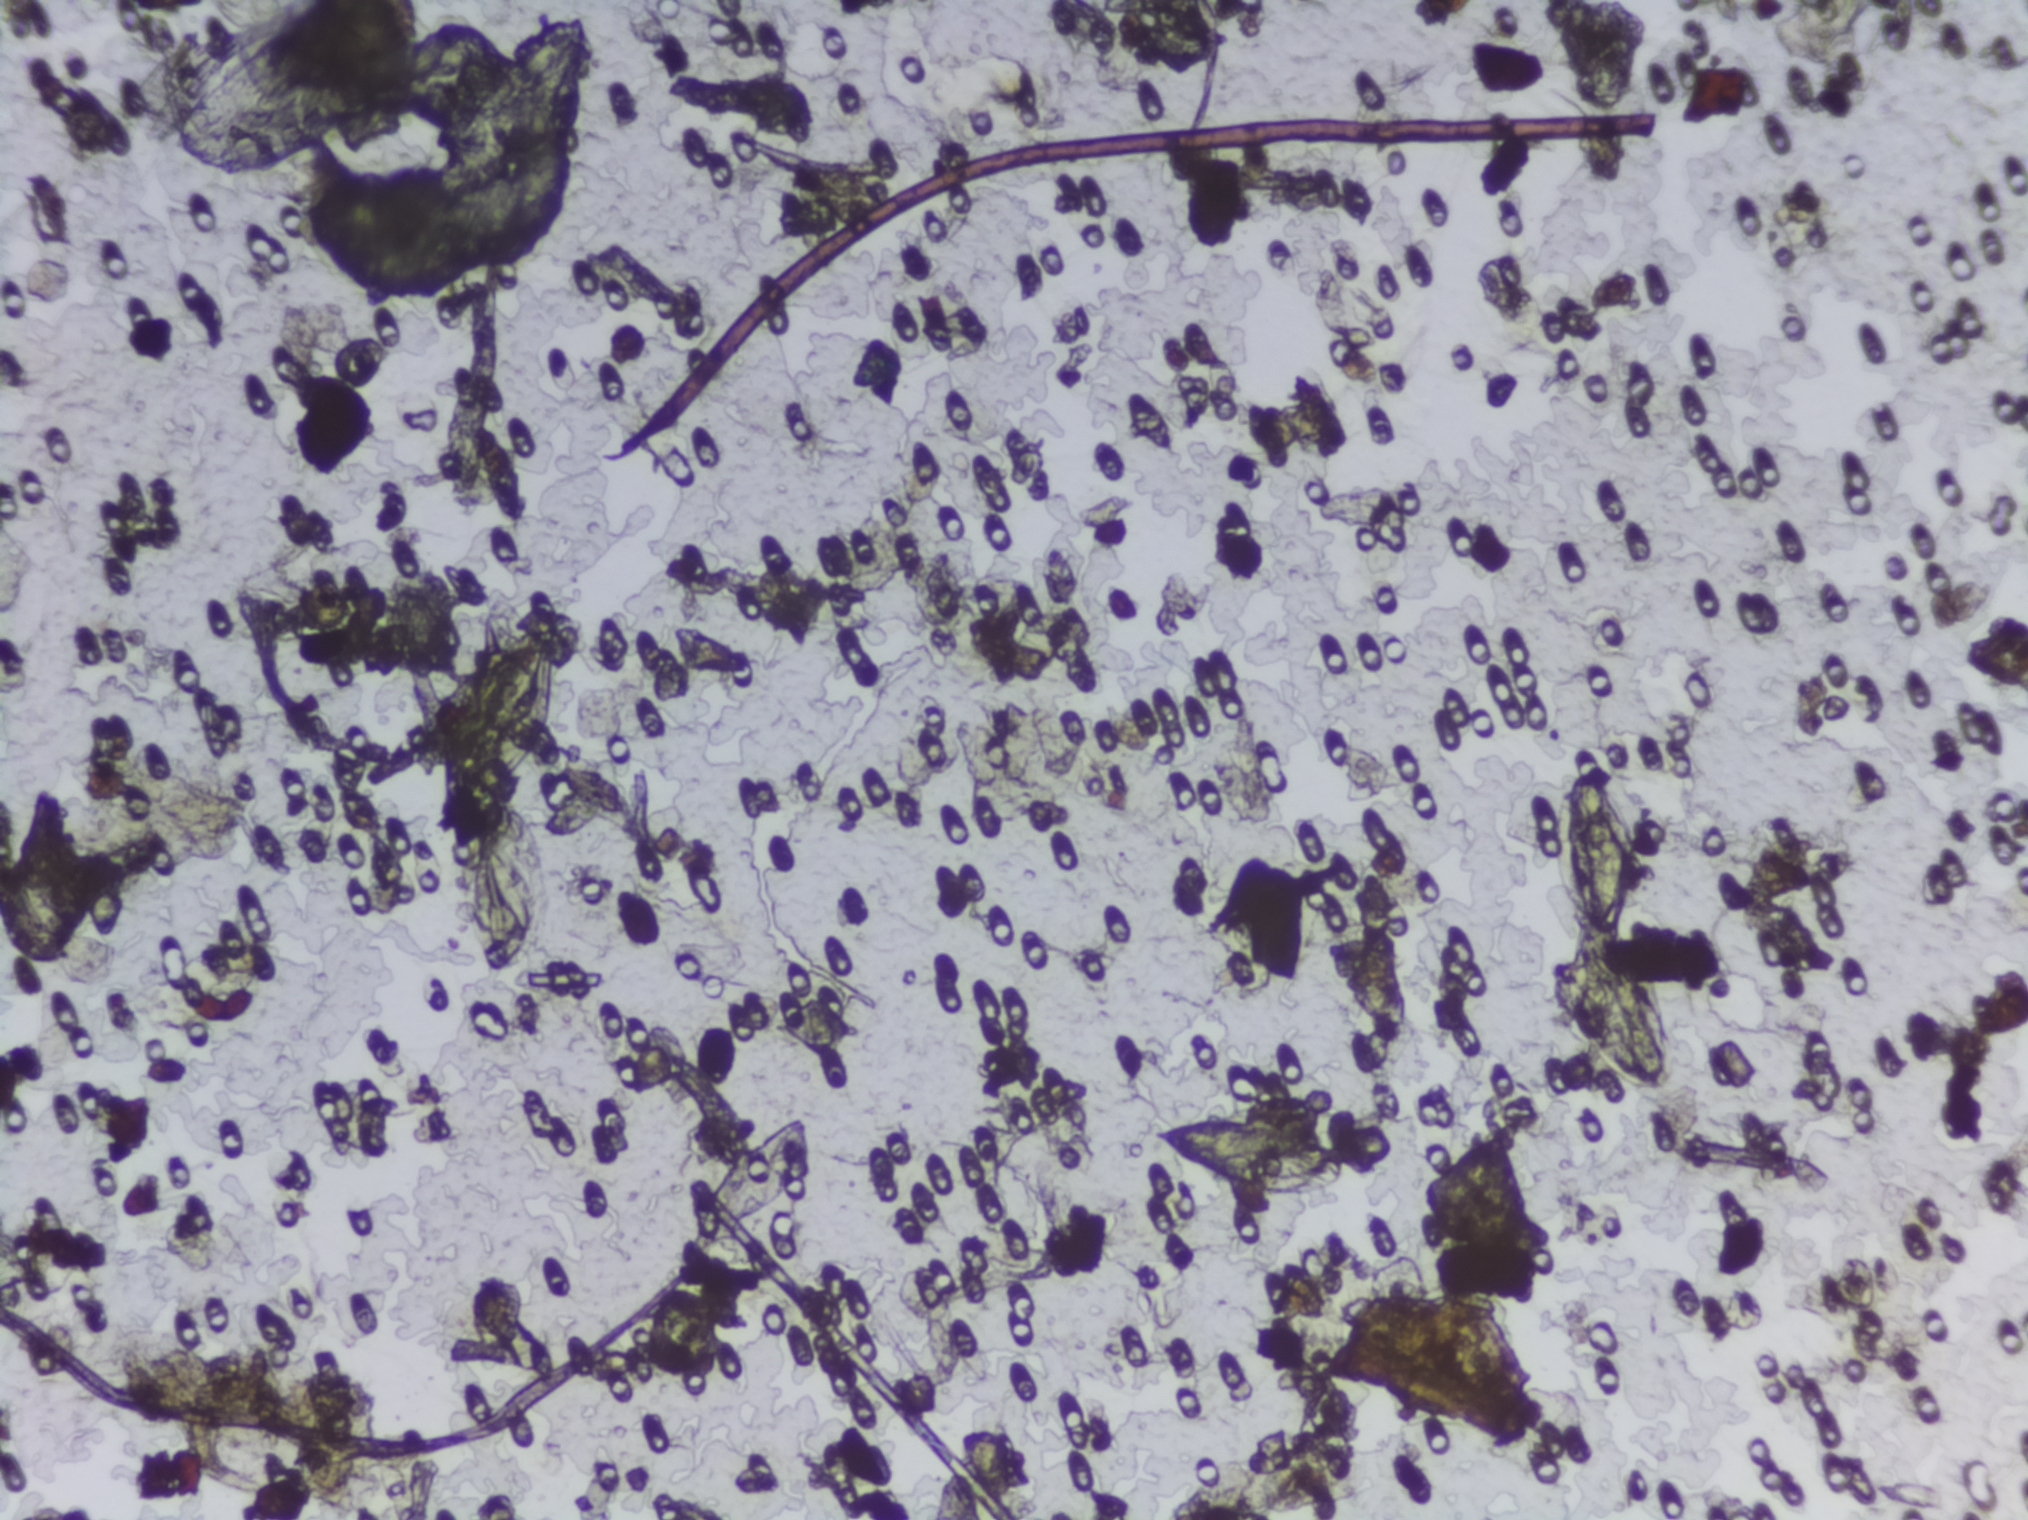
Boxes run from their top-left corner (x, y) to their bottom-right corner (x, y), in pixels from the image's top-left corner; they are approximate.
Four areas of this image are outlined as Schistosoma eggs, from left to right: (435, 616) to (566, 971); (688, 1117) to (825, 1235); (1152, 1112) to (1348, 1204); (1553, 742) to (1676, 1092). Eggs that touch can end up inside the same outlined area.
Urine filter membrane photographed through a 4× microscope objective.